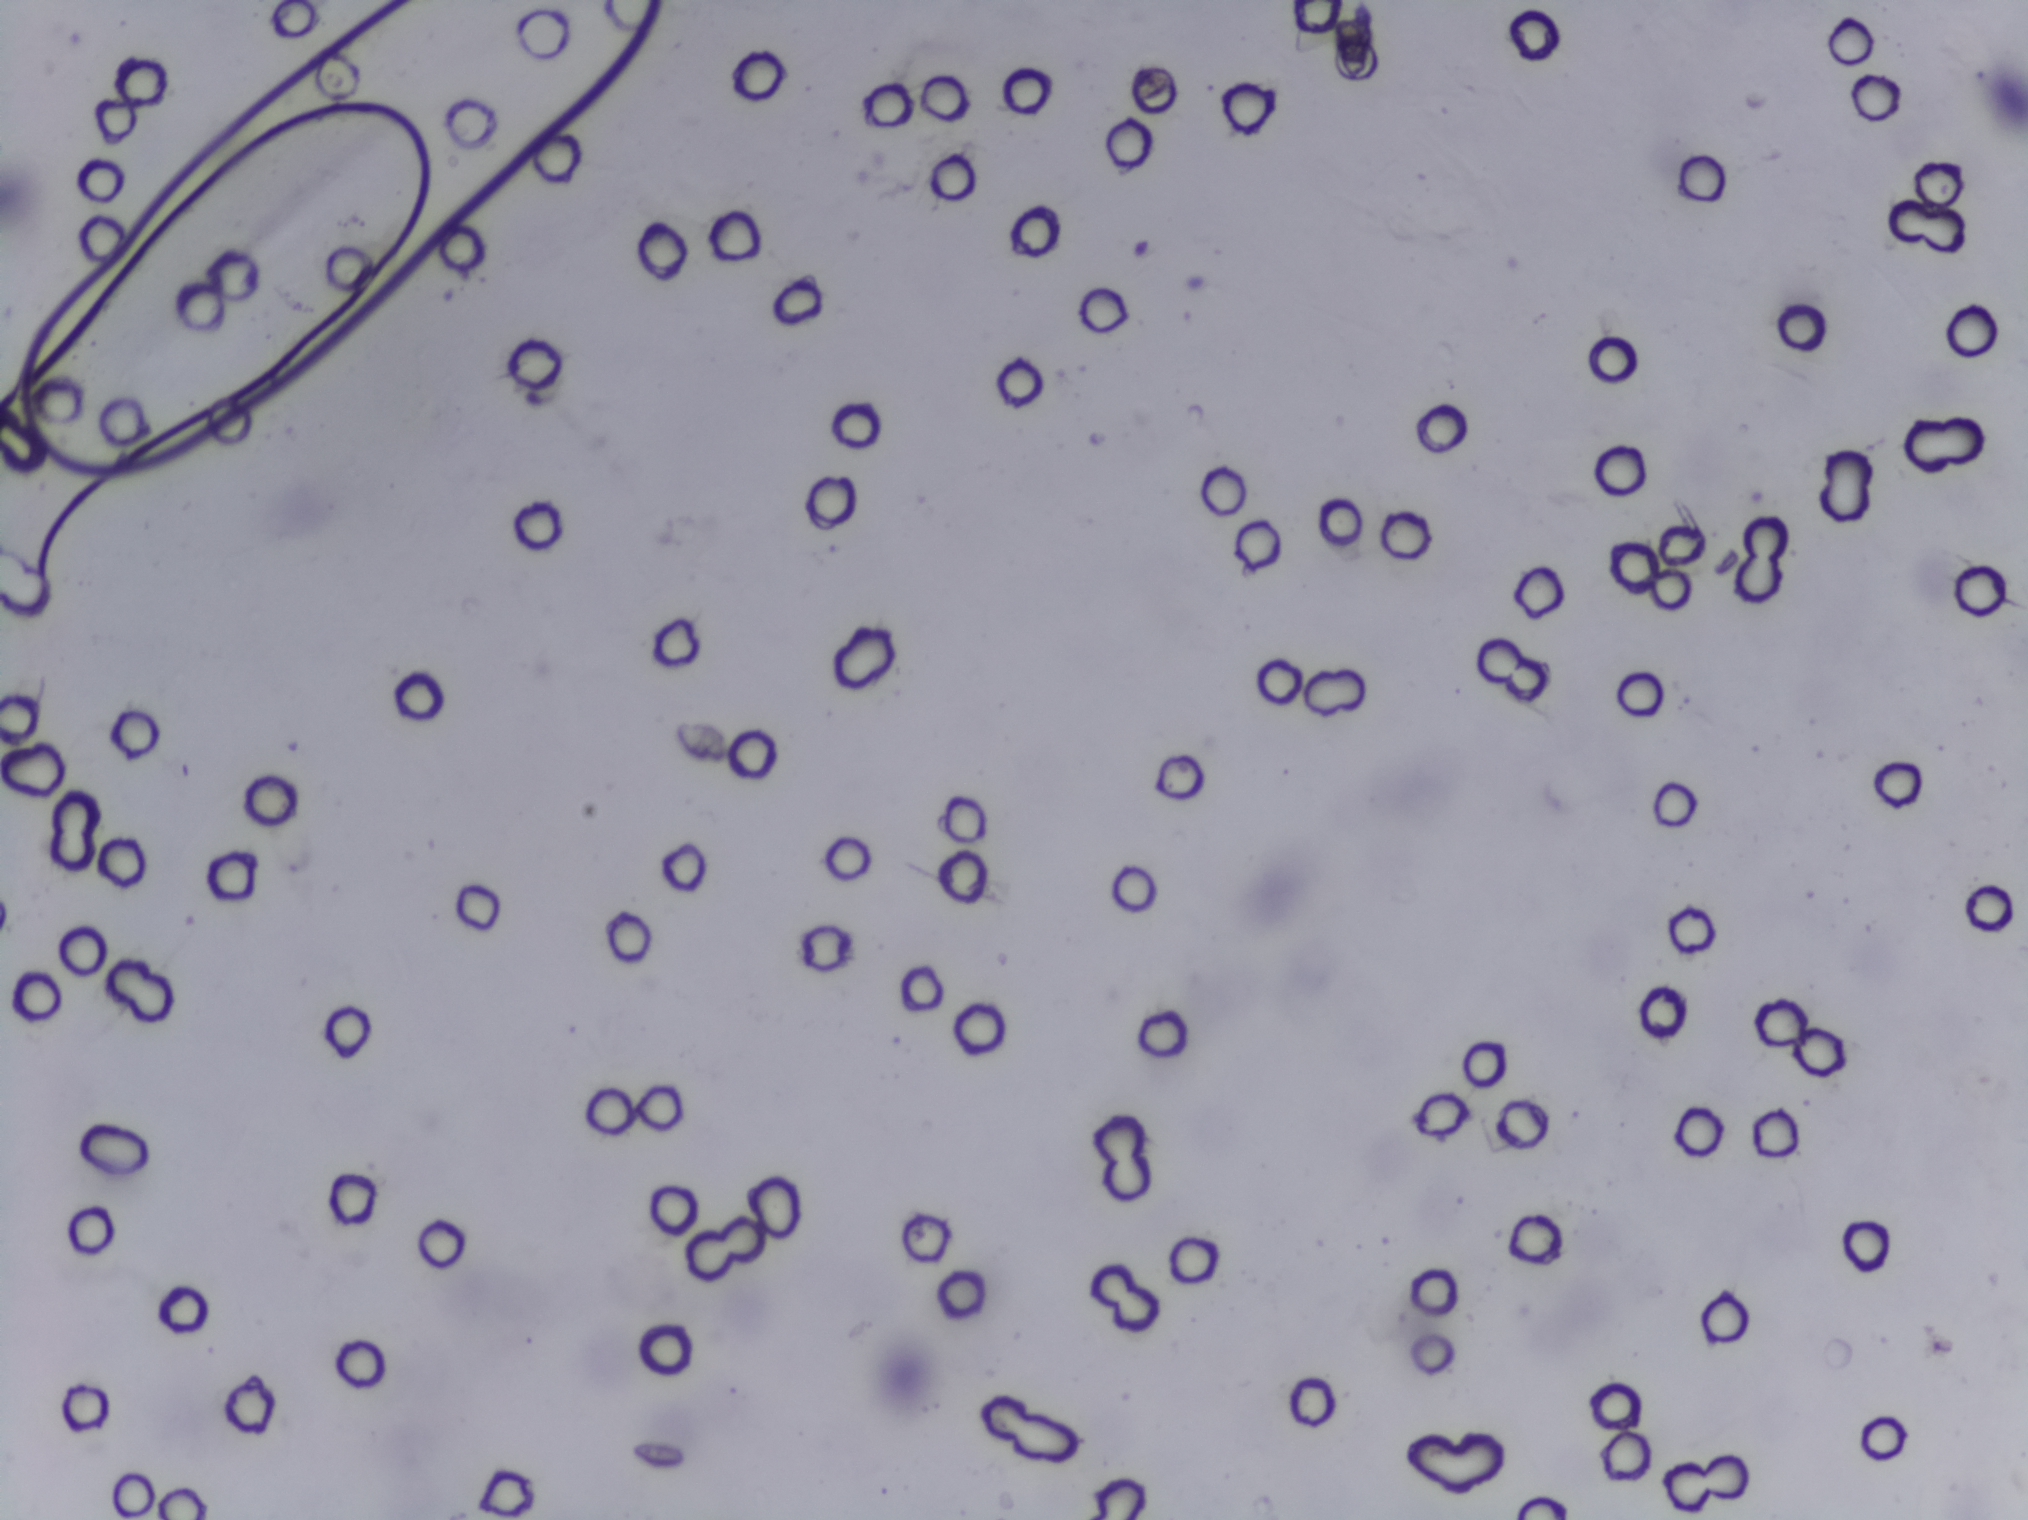
Photograph from an automated digital microscope: urine filter membrane, 4× objective.
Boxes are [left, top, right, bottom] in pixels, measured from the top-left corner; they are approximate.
The expert annotation outlines no Schistosoma egg in this image.